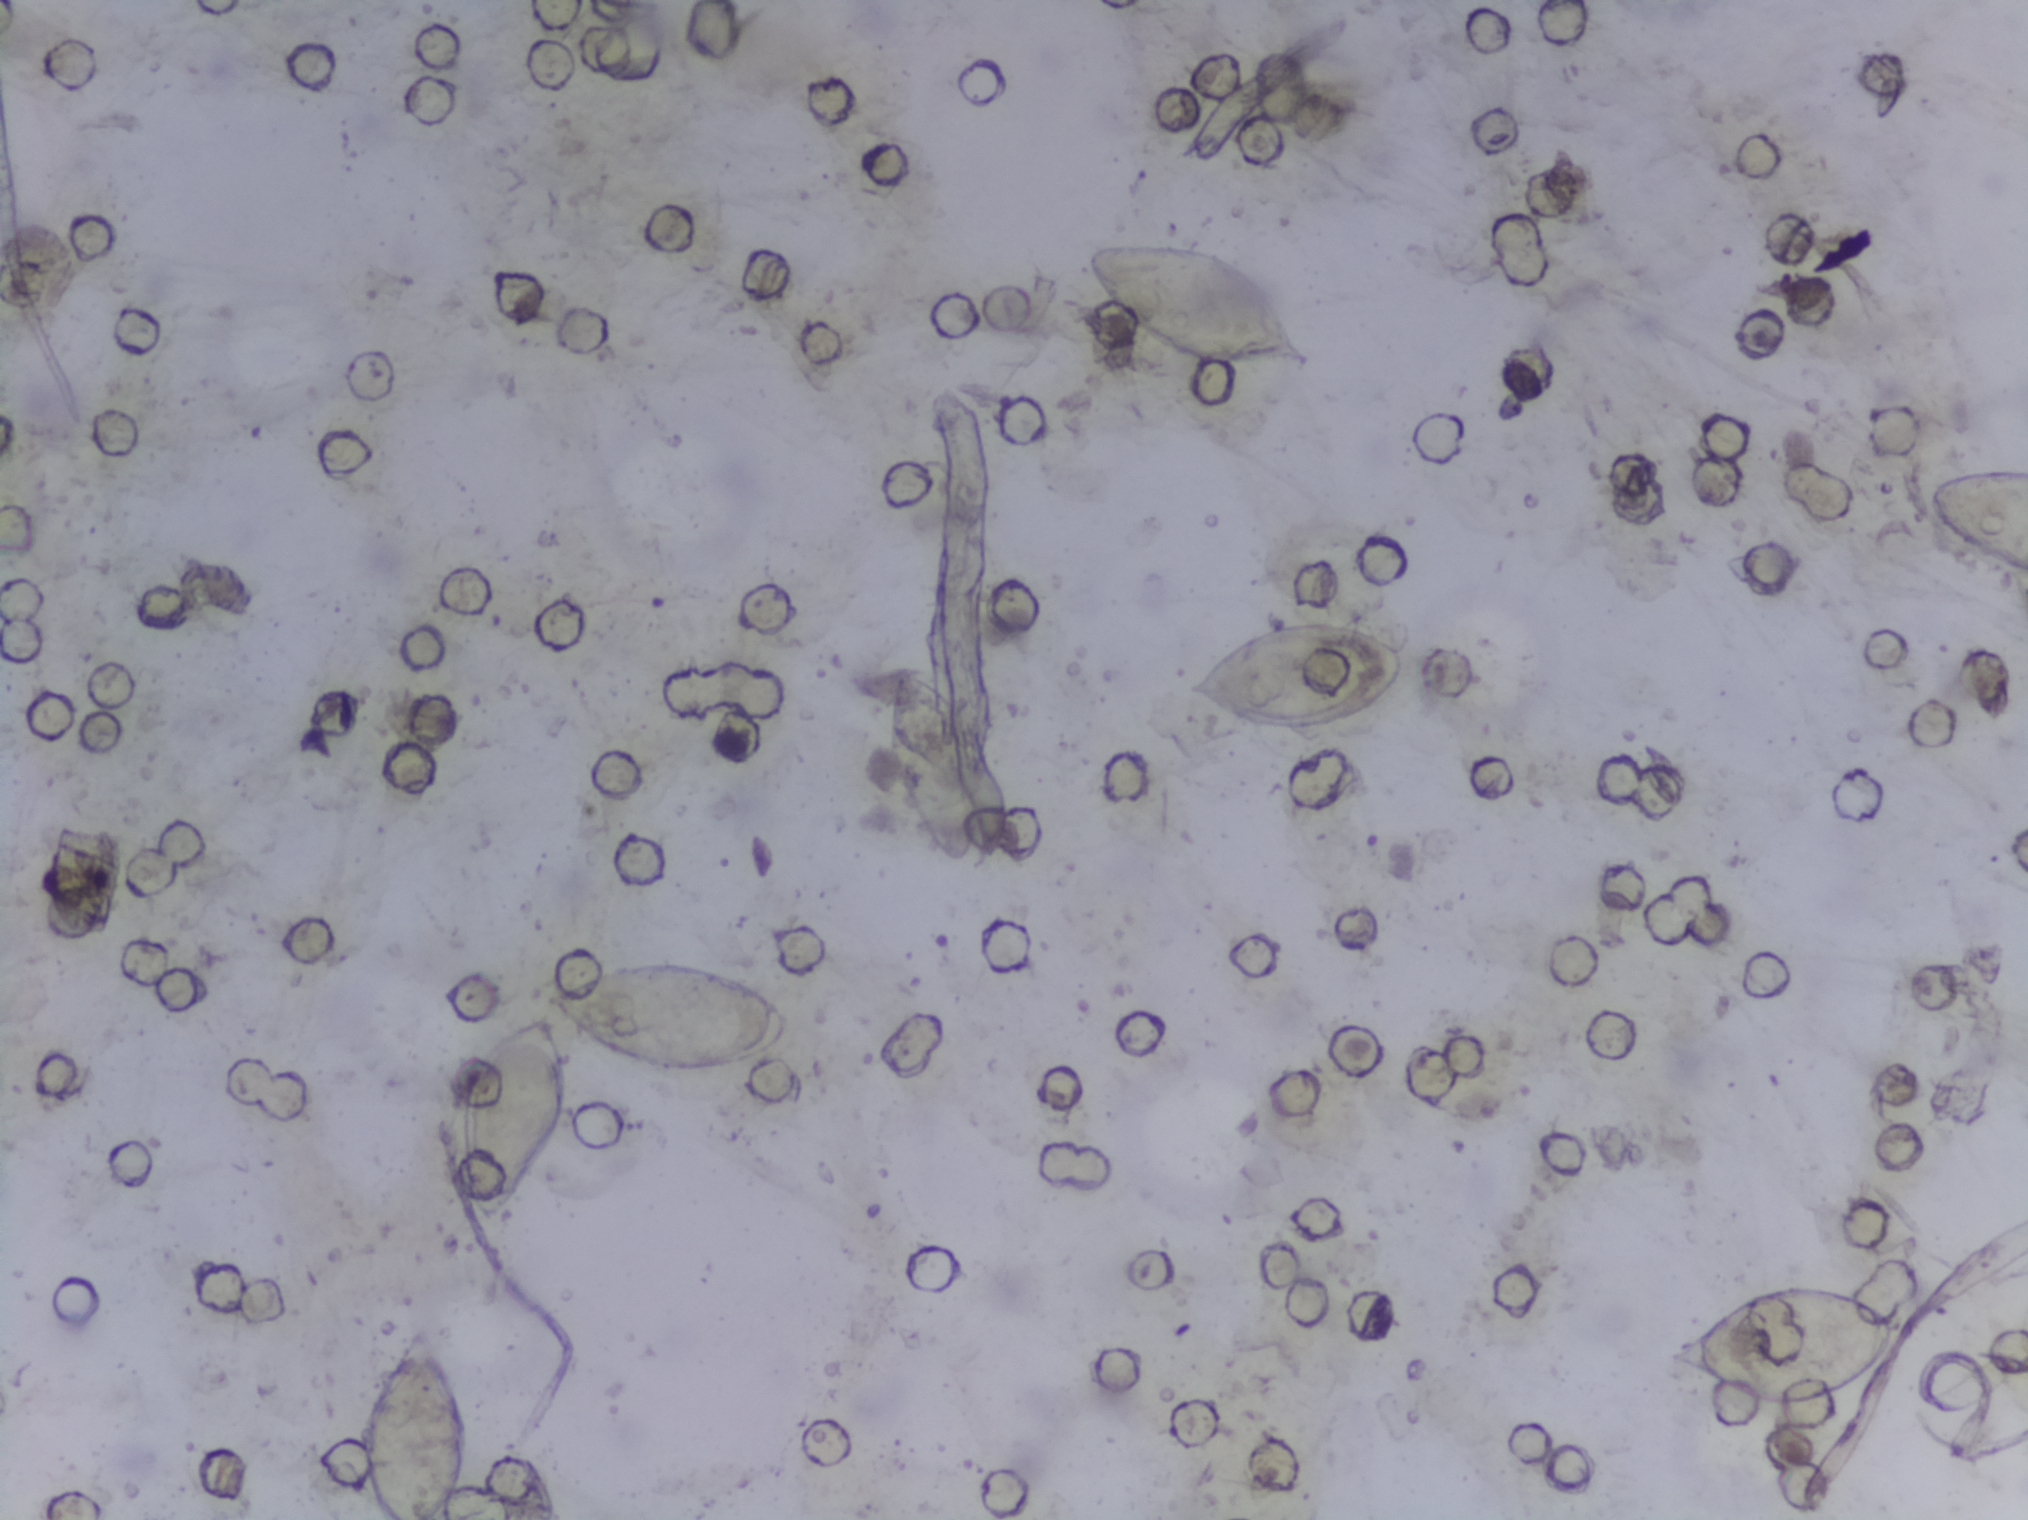
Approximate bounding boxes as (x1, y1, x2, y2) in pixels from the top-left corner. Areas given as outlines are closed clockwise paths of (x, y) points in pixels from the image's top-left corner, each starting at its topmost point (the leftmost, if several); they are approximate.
Schistosoma egg areas, outlined: box (363, 1314, 473, 1519) (reaching the bottom edge of the frame); outline (624, 955), (724, 964), (787, 1002), (796, 1029), (775, 1057), (696, 1081), (650, 1078), (572, 1042), (578, 1108), (569, 1133), (509, 1227), (474, 1237), (462, 1213), (464, 1079), (515, 1016), (541, 1006), (538, 997), (546, 990), (598, 959); box (888, 664, 975, 869); box (1083, 235, 1319, 375); box (1181, 611, 1410, 733); box (1663, 1278, 1905, 1409); box (1920, 465, 2027, 582) (reaching the right edge of the frame). Marked pixels, not the boxes and the outline around them: about 4.9% of the image. An outlined area can hold more than one egg. Any one outlined egg may, rarely, be S. mansoni rather than S. haematobium.
Photograph from an automated digital microscope: urine filter membrane, 4× objective.